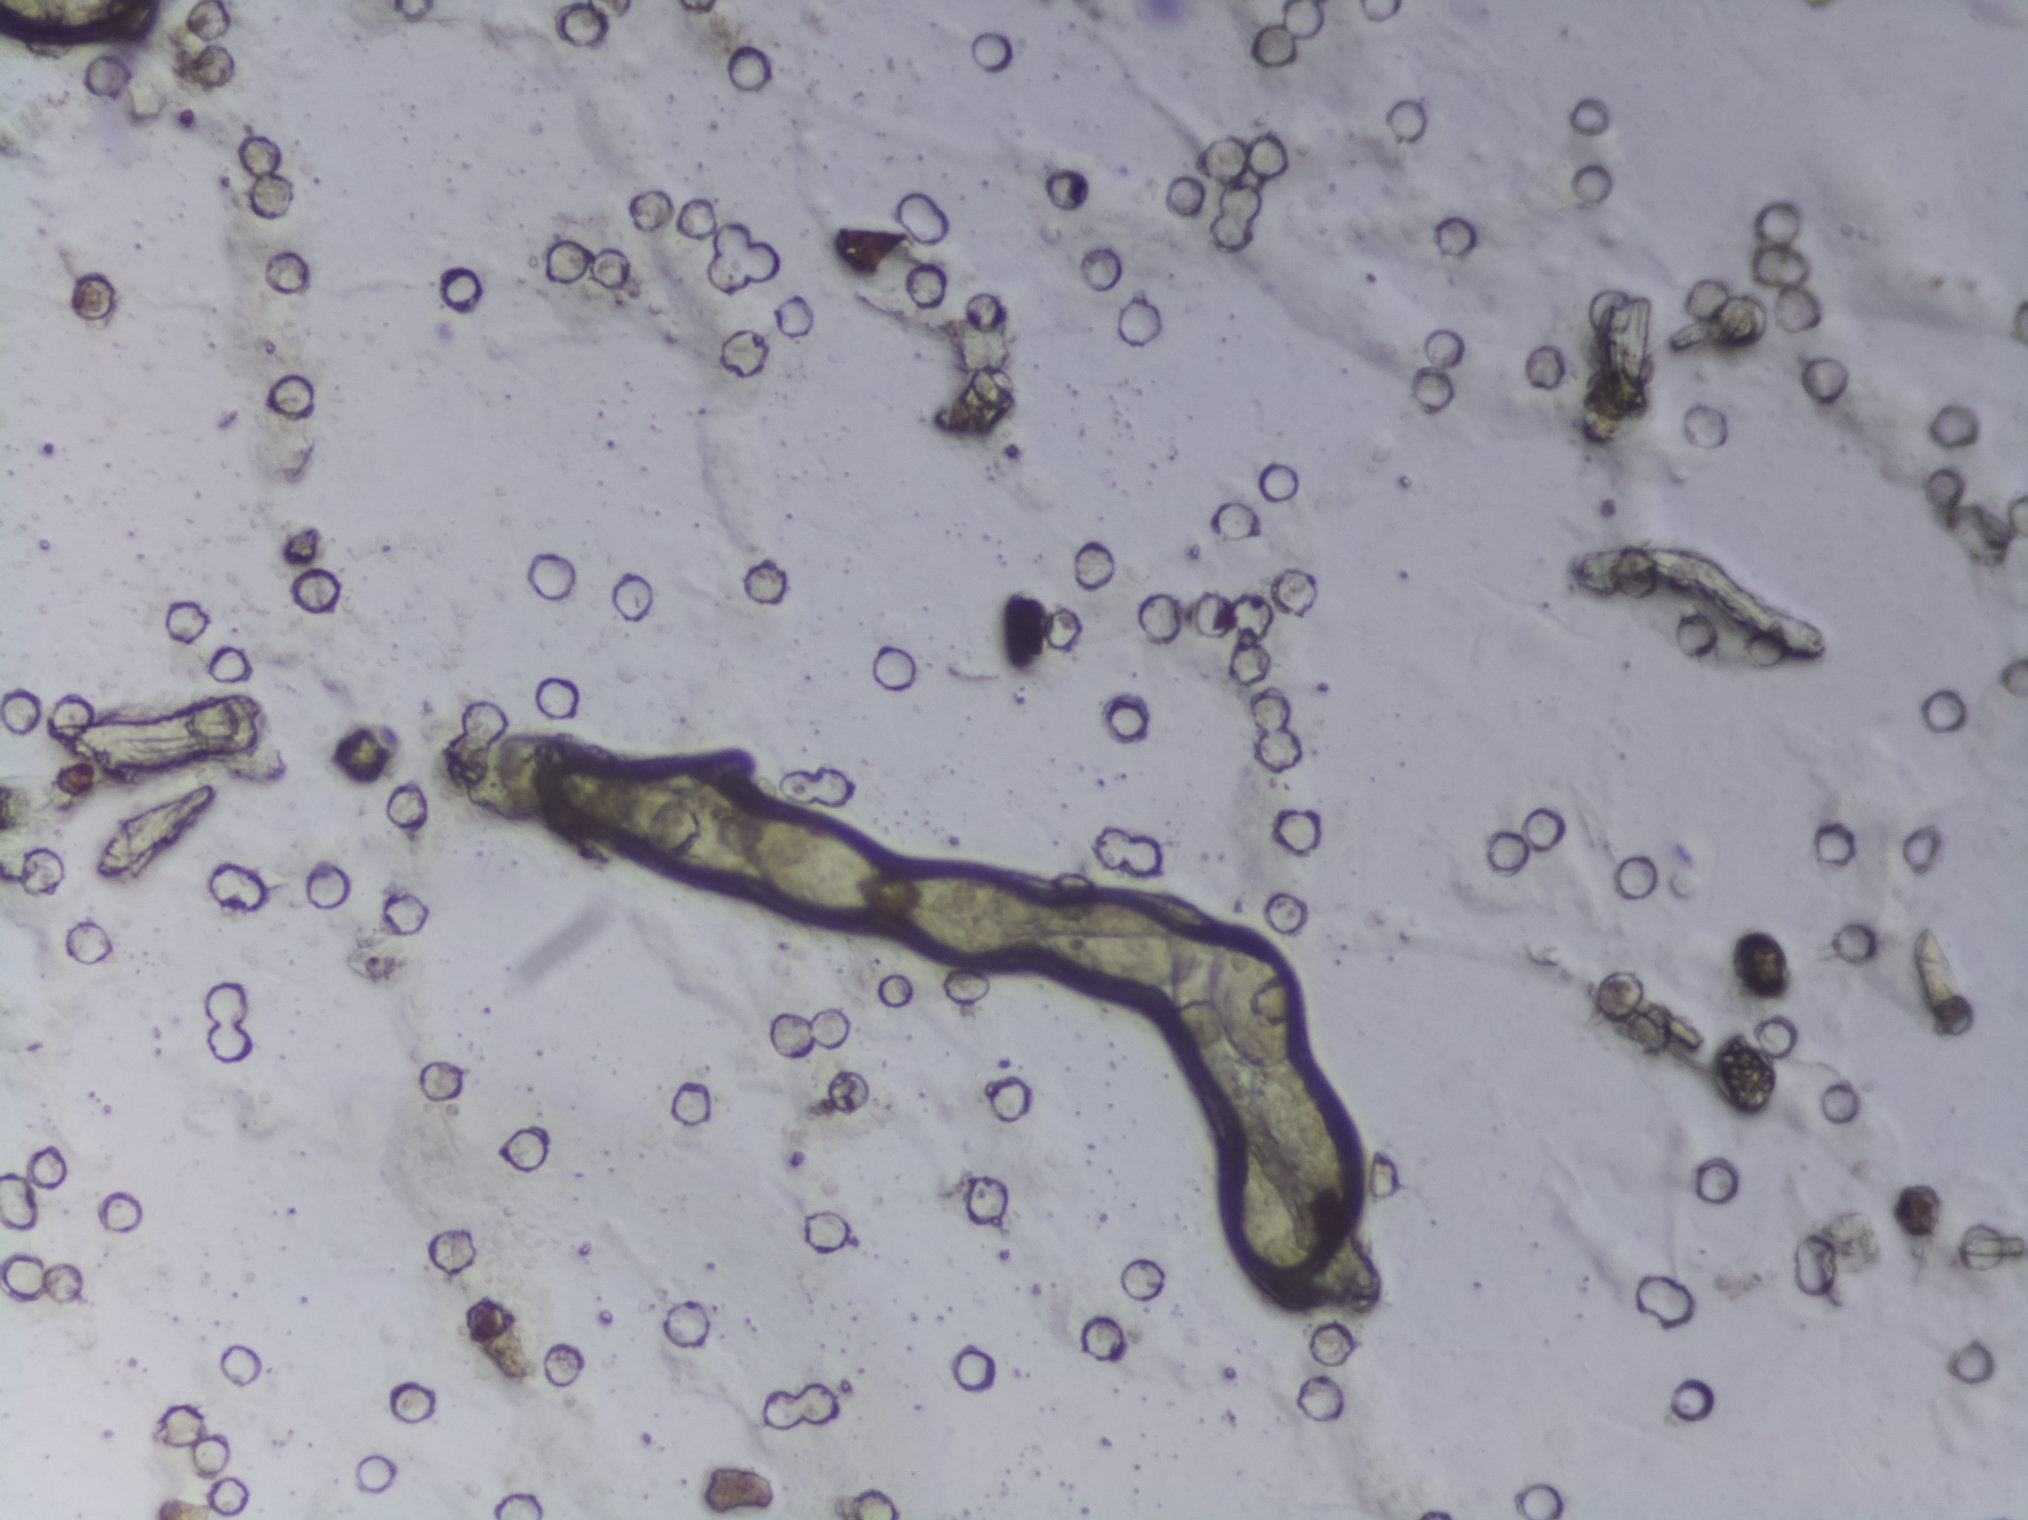
Urine filtration membrane under a 4× objective, photographed by an automated digital microscope. The image covers about 1.5 × 1.1 mm of the membrane.
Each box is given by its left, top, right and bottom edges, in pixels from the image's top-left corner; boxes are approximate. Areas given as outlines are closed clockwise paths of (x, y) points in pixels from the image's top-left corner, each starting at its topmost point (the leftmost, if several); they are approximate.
The expert annotation outlines Schistosoma eggs in two areas, left to right: outline (507, 736), (572, 744), (635, 784), (669, 783), (711, 794), (740, 815), (807, 820), (853, 843), (884, 874), (983, 872), (1013, 880), (1032, 897), (1117, 894), (1157, 913), (1196, 952), (1197, 934), (1208, 928), (1237, 933), (1278, 965), (1297, 996), (1297, 1053), (1328, 1082), (1359, 1167), (1358, 1193), (1347, 1203), (1319, 1198), (1263, 1148), (1251, 1106), (1252, 1068), (1215, 1038), (1196, 983), (1126, 993), (1036, 947), (1004, 959), (973, 959), (917, 941), (872, 915), (838, 916), (814, 907), (754, 866), (744, 875), (700, 876), (642, 852), (613, 827), (544, 823), (506, 793), (497, 742) (eggs clustered together) and box (left=1218, top=1148, right=1320, bottom=1309). Eggs that touch can end up inside the same outlined area.